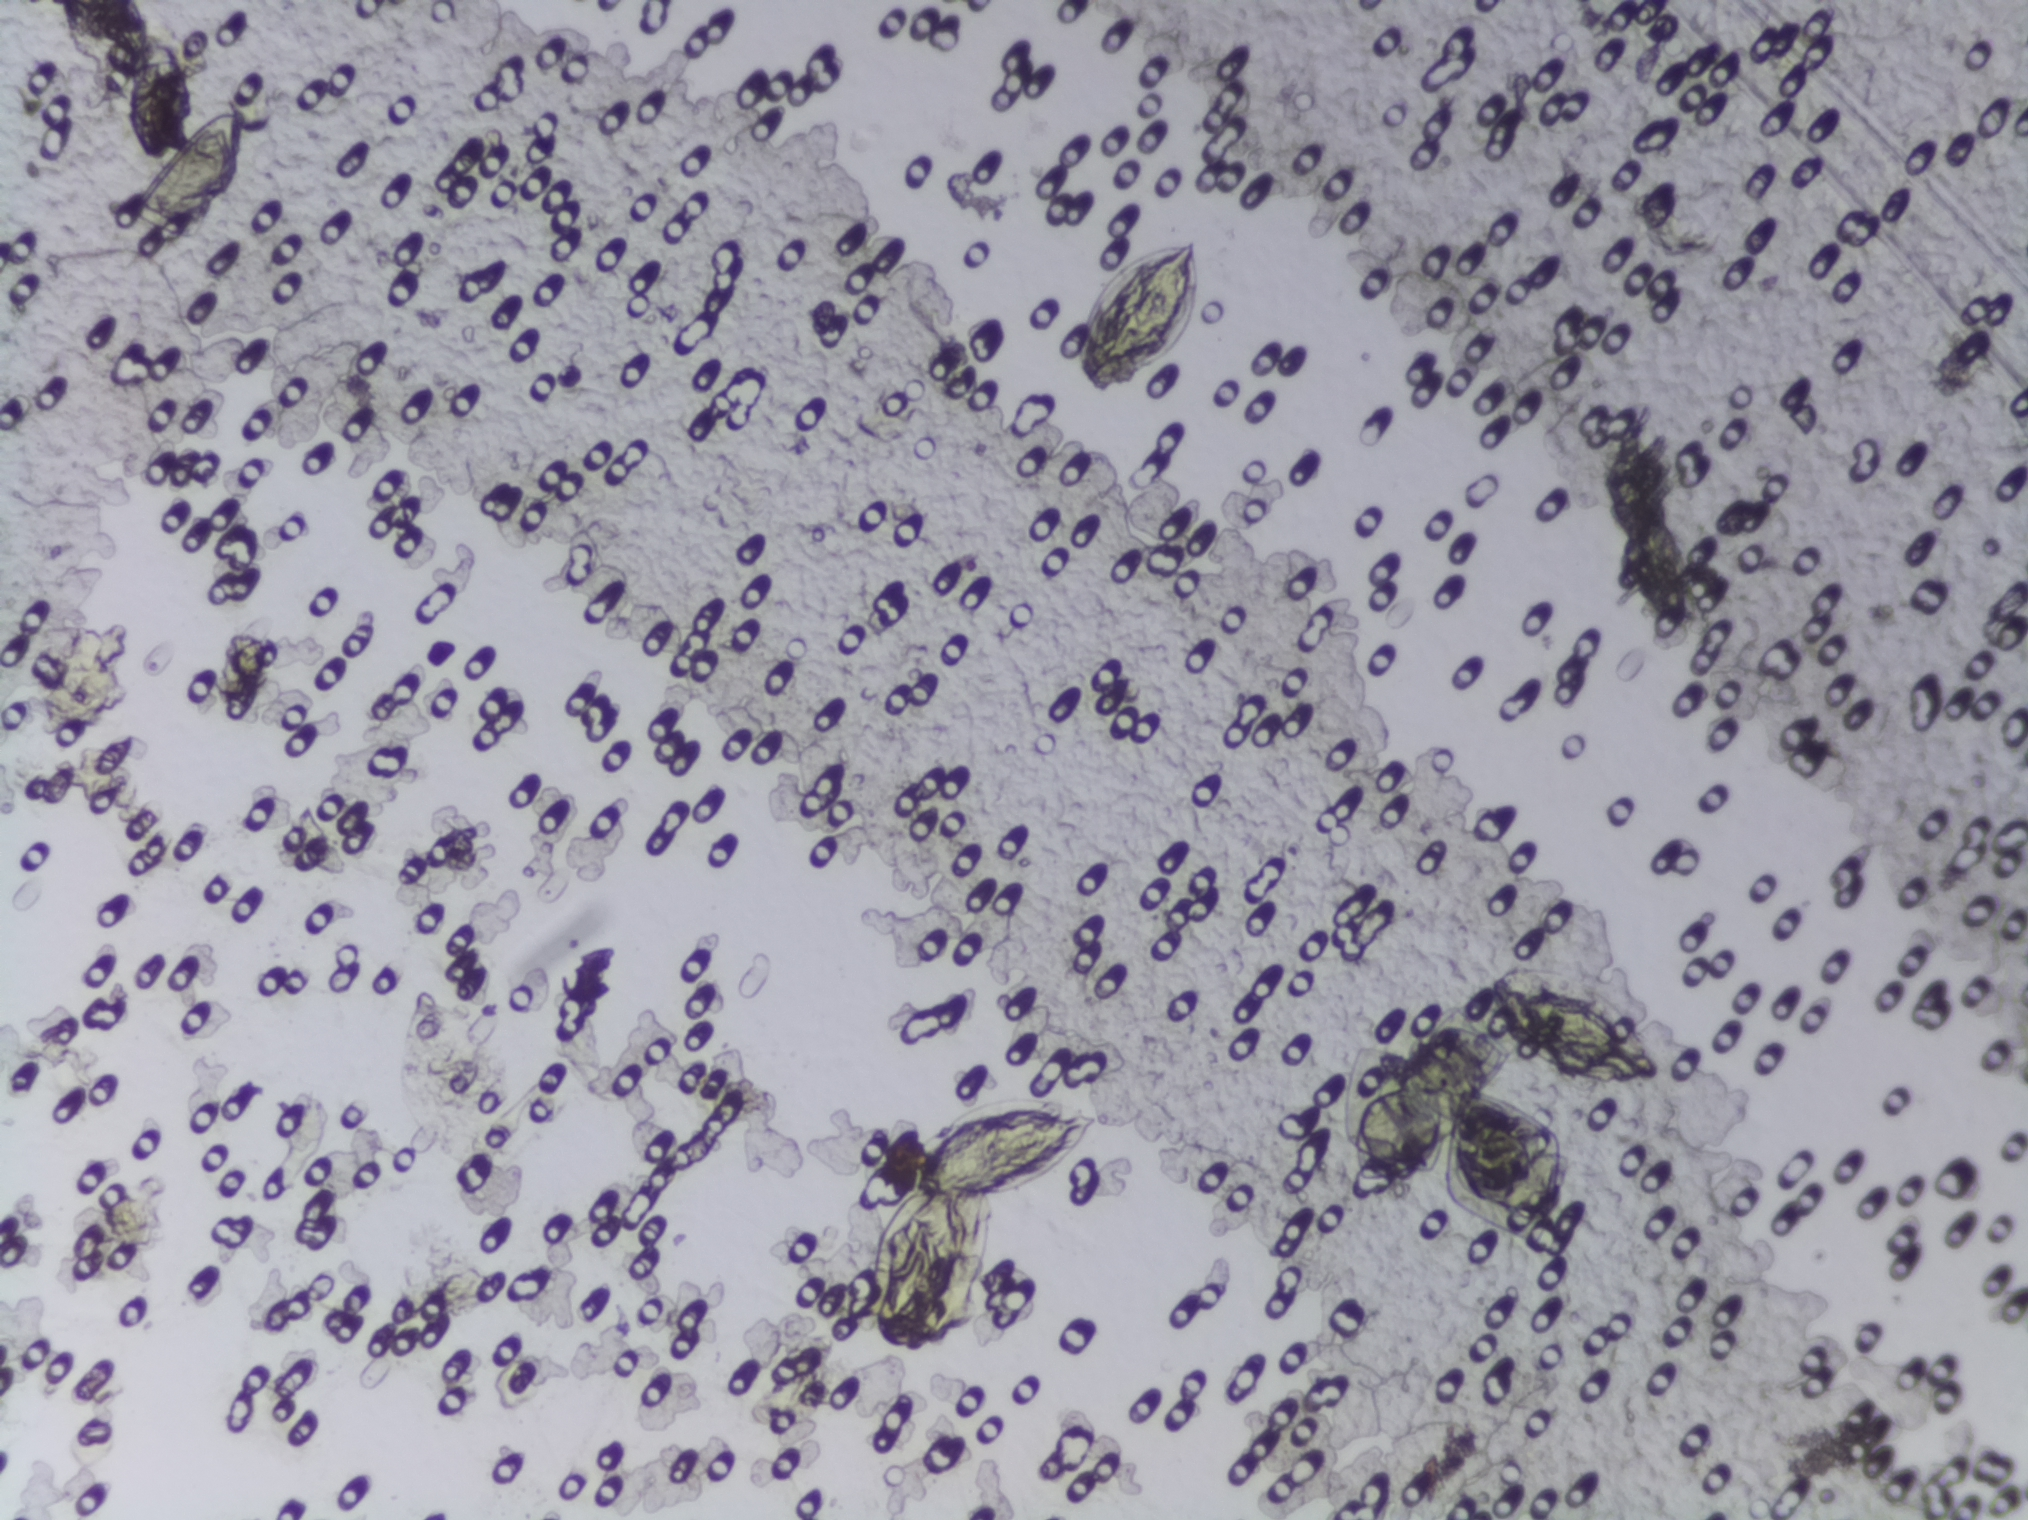
Microscope photograph (4× objective) of a membrane that a urine sample was filtered through.
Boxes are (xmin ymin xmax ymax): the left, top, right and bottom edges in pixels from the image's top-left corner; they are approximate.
Findings: four areas outlined as Schistosoma eggs. Locations, left to right: (xmin=122 ymin=35 xmax=193 ymax=163); (xmin=854 ymin=1096 xmax=1099 ymax=1356); (xmin=1069 ymin=236 xmax=1202 ymax=396); (xmin=1487 ymin=965 xmax=1662 ymax=1093). Eggs that touch can end up inside the same outlined area.